Photograph from an automated digital microscope: urine filter membrane, 4× objective.
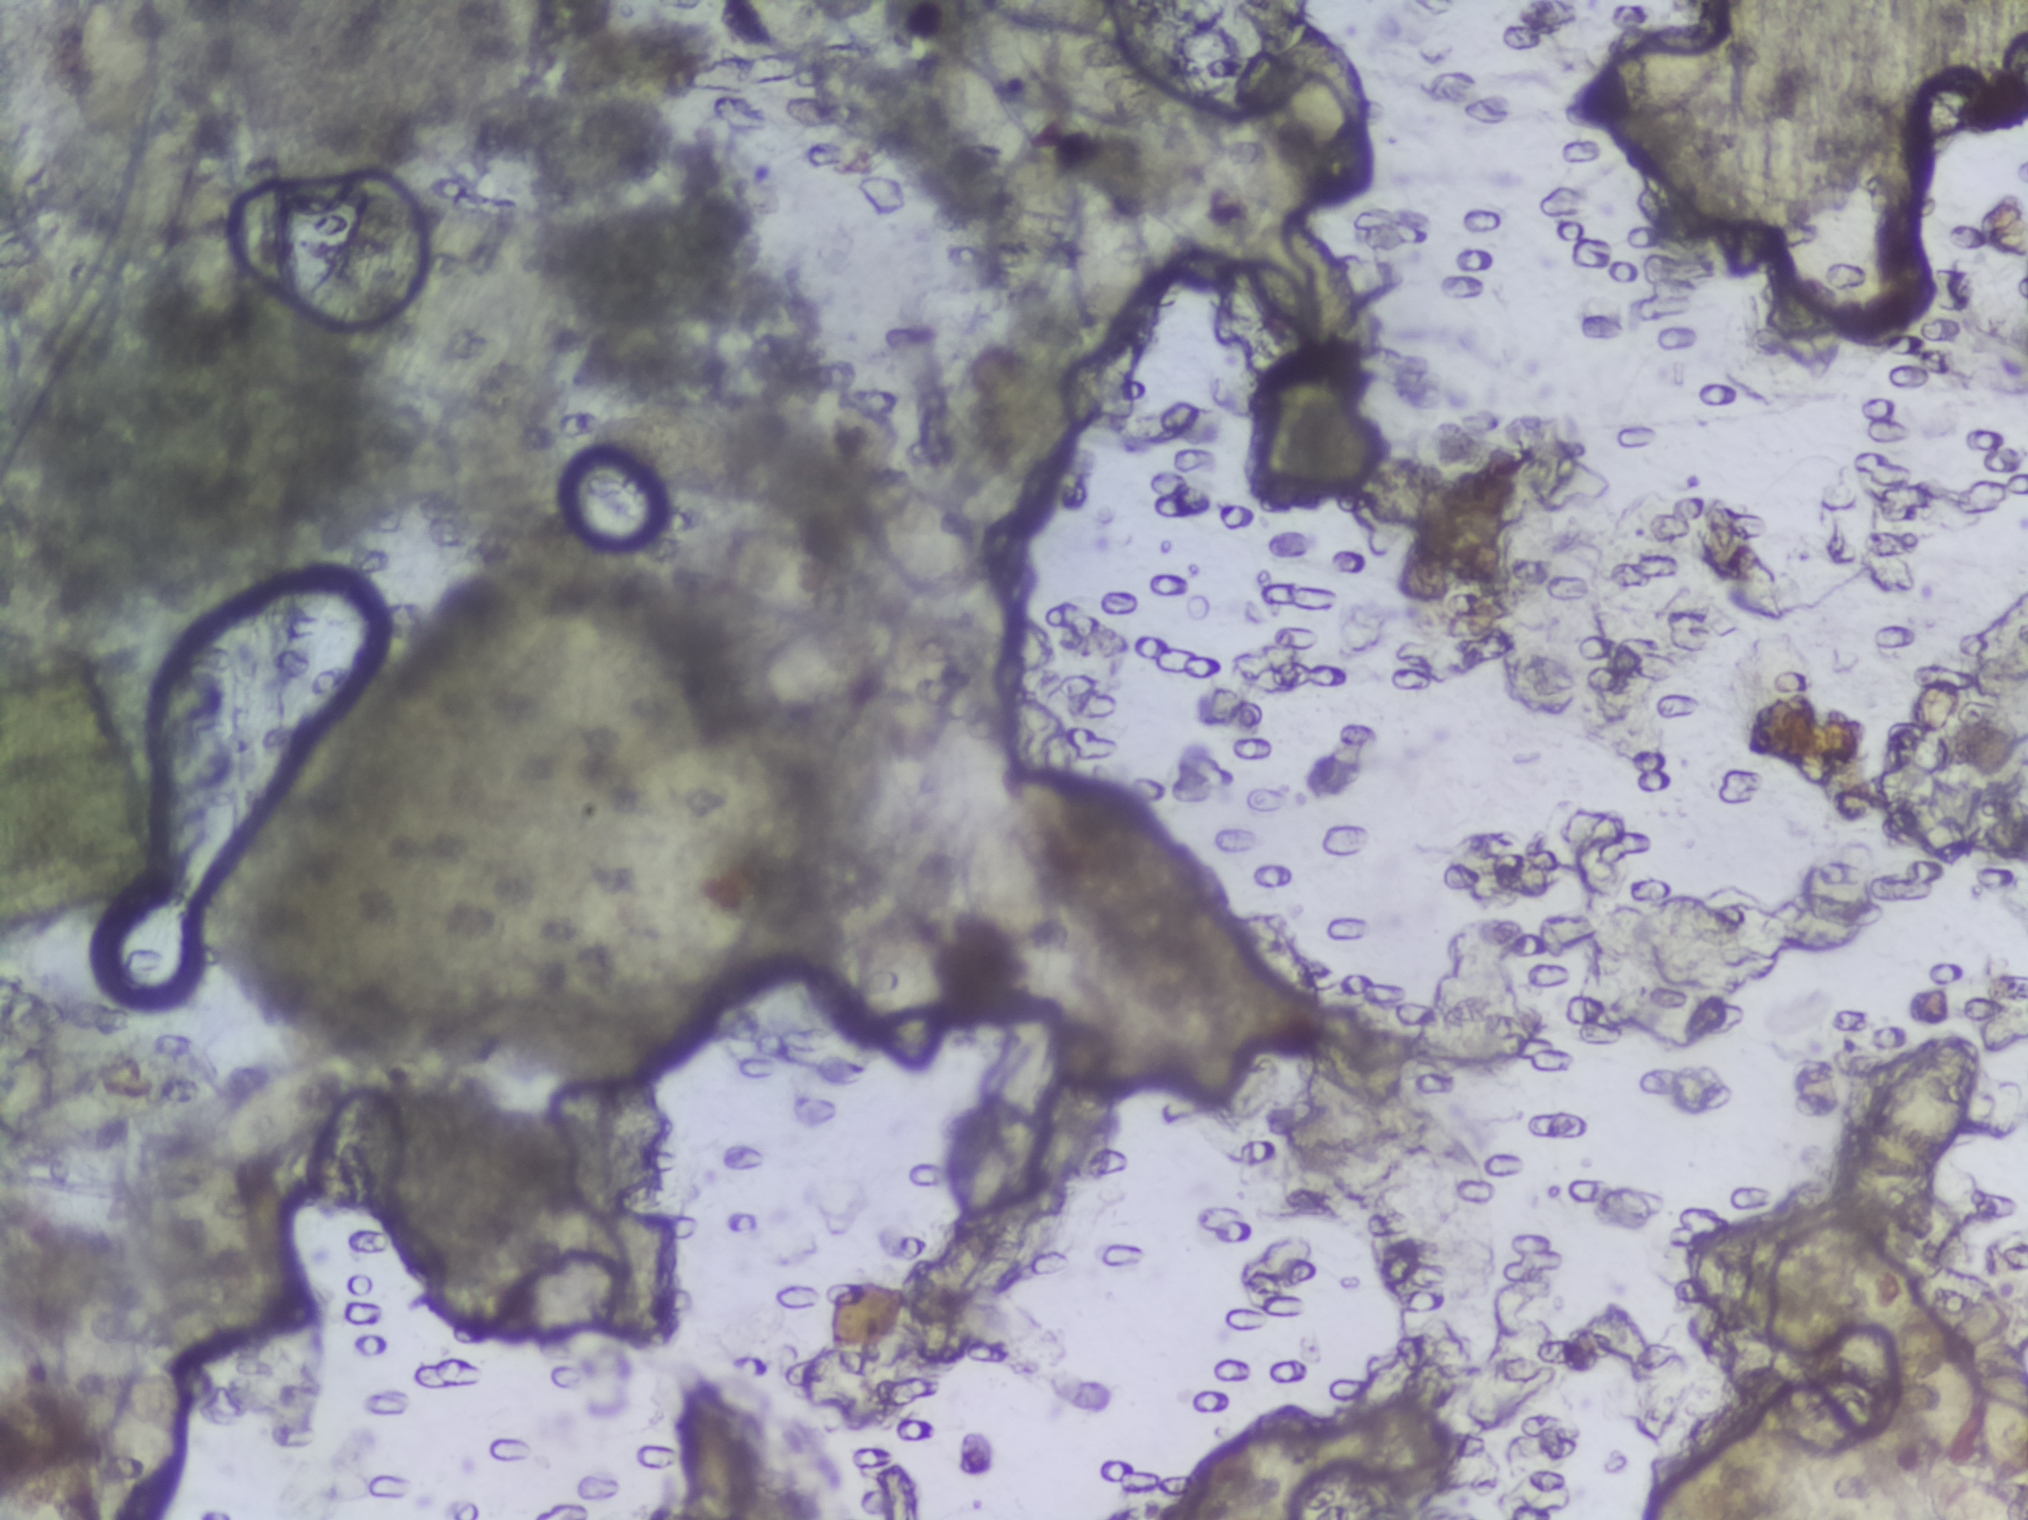
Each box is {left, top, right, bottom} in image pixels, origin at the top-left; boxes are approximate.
Schistosoma eggs are outlined in 13 areas of this image, listed from left to right: {52, 1271, 141, 1456}; {61, 0, 163, 142} (reaching the top edge of the frame); {198, 1049, 368, 1168}; {589, 408, 753, 492}; {706, 465, 983, 769} (a cluster of eggs); {811, 820, 954, 1079}; {909, 0, 1161, 335} (a cluster of eggs; reaching the top edge of the frame); {952, 798, 1061, 990}; {1242, 220, 1386, 356}; {1561, 31, 1721, 125}; {1826, 1028, 1986, 1221}; {1926, 1366, 2027, 1519} (reaching the right and bottom edges of the frame); {1945, 1295, 2016, 1349}. The marked pixels themselves, not the boxes around them, cover about 7.7% of the image. Eggs that touch can end up inside the same outlined area.